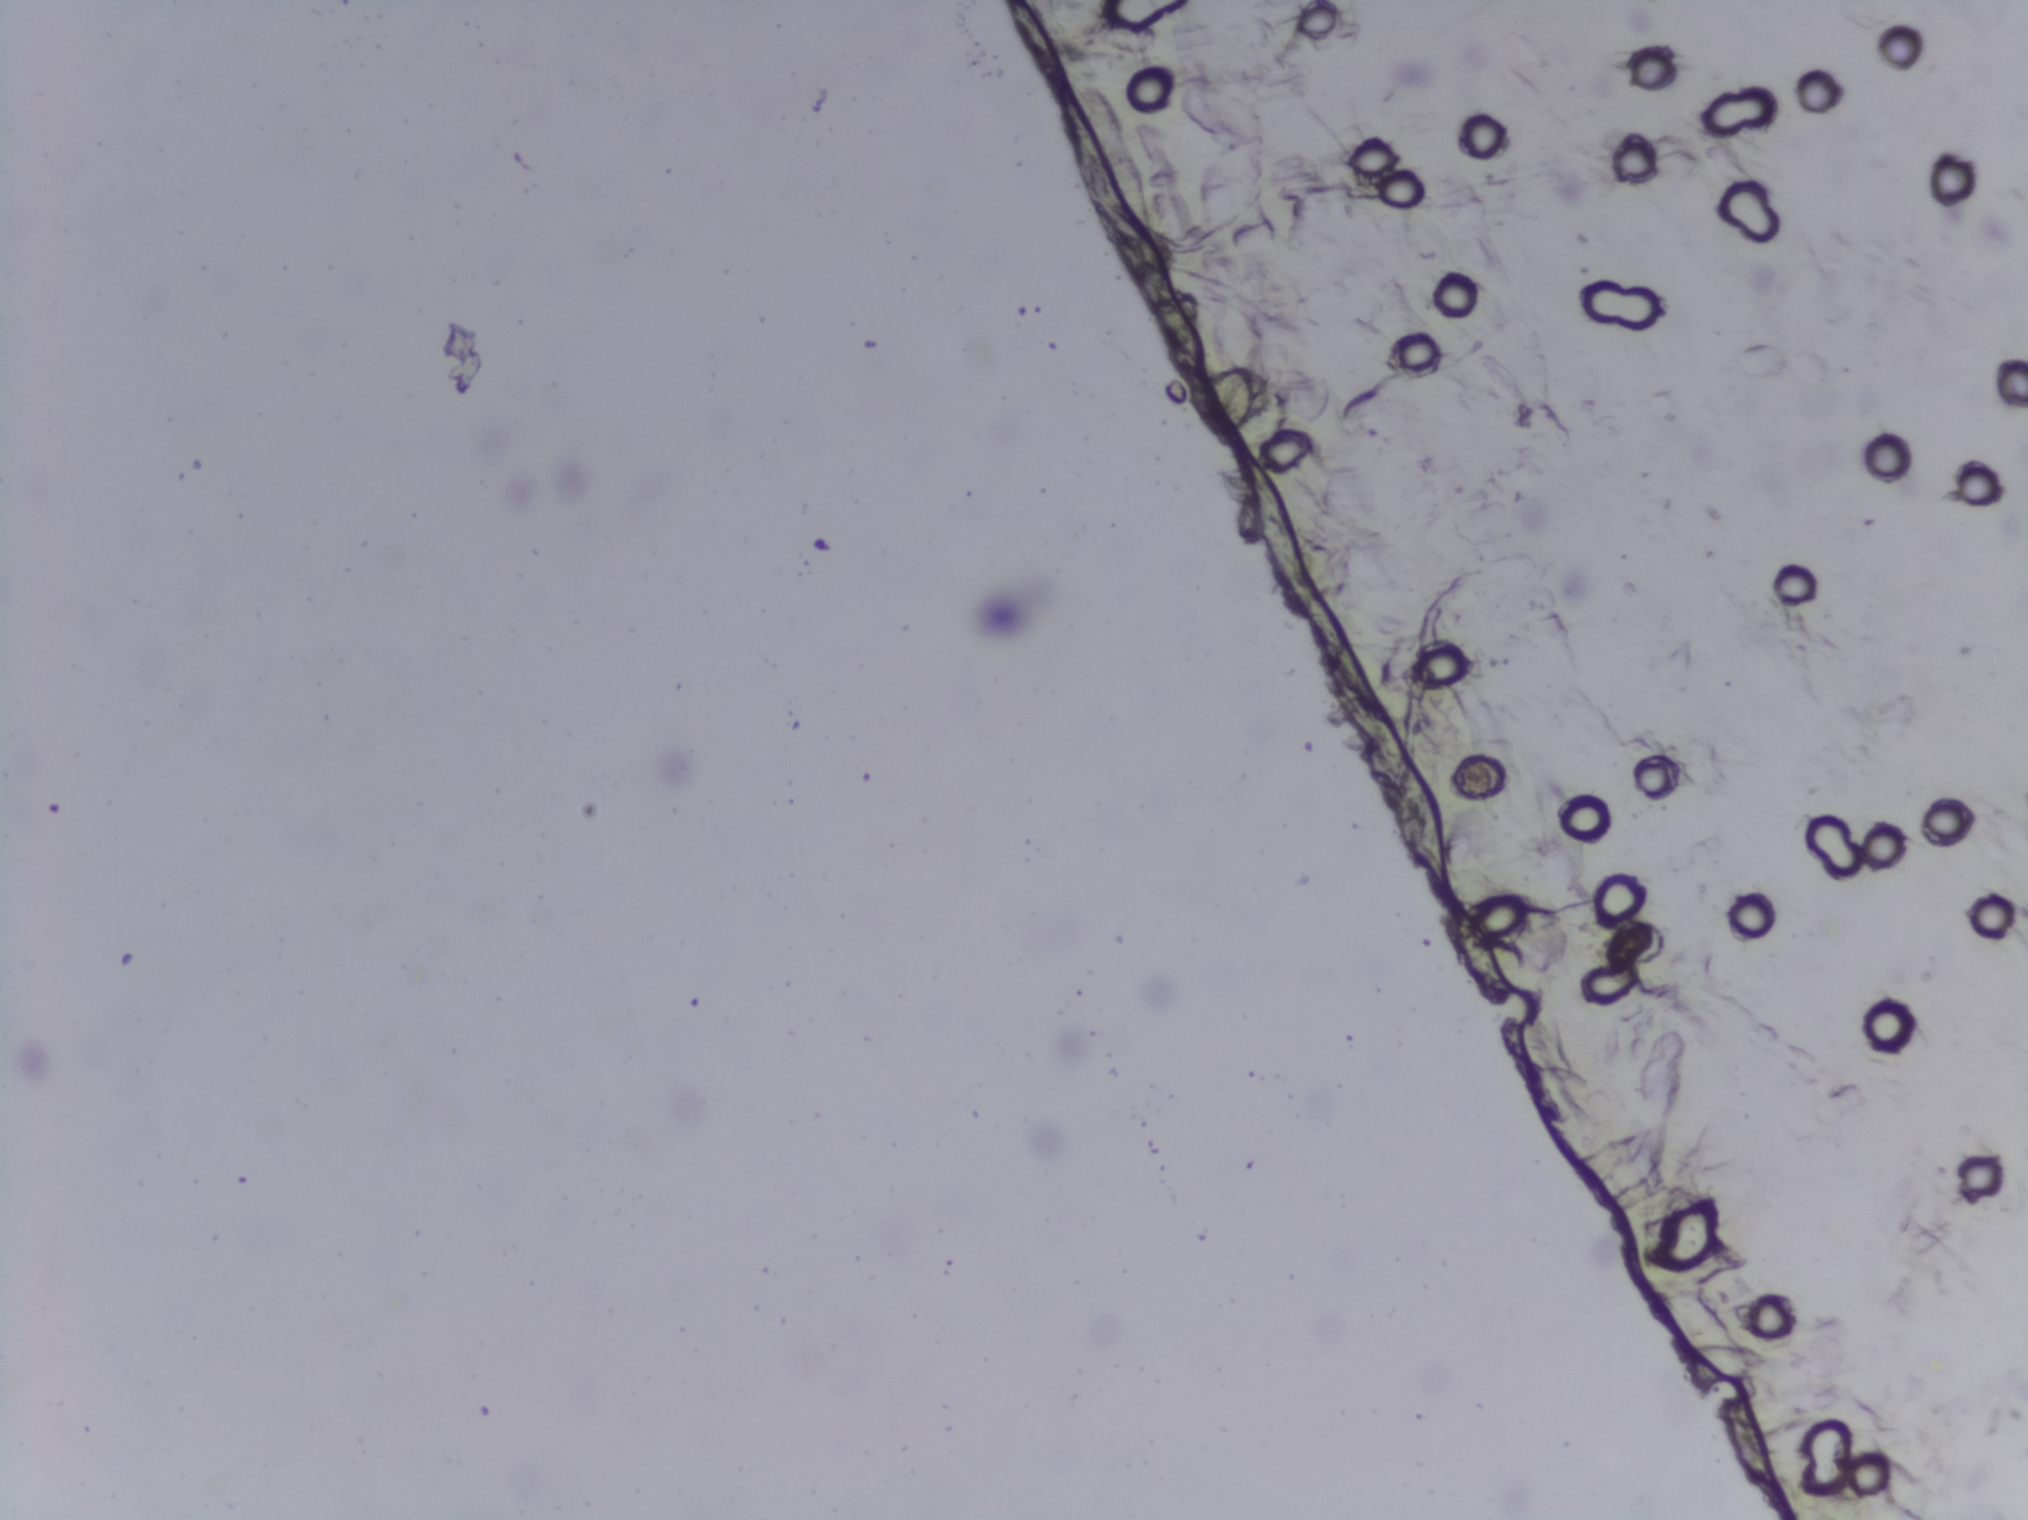
Urine filter membrane photographed through a 4× microscope objective.
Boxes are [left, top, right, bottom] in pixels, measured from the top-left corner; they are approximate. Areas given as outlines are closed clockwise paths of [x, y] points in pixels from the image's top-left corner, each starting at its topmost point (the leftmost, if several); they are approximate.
Schistosoma eggs: none outlined.